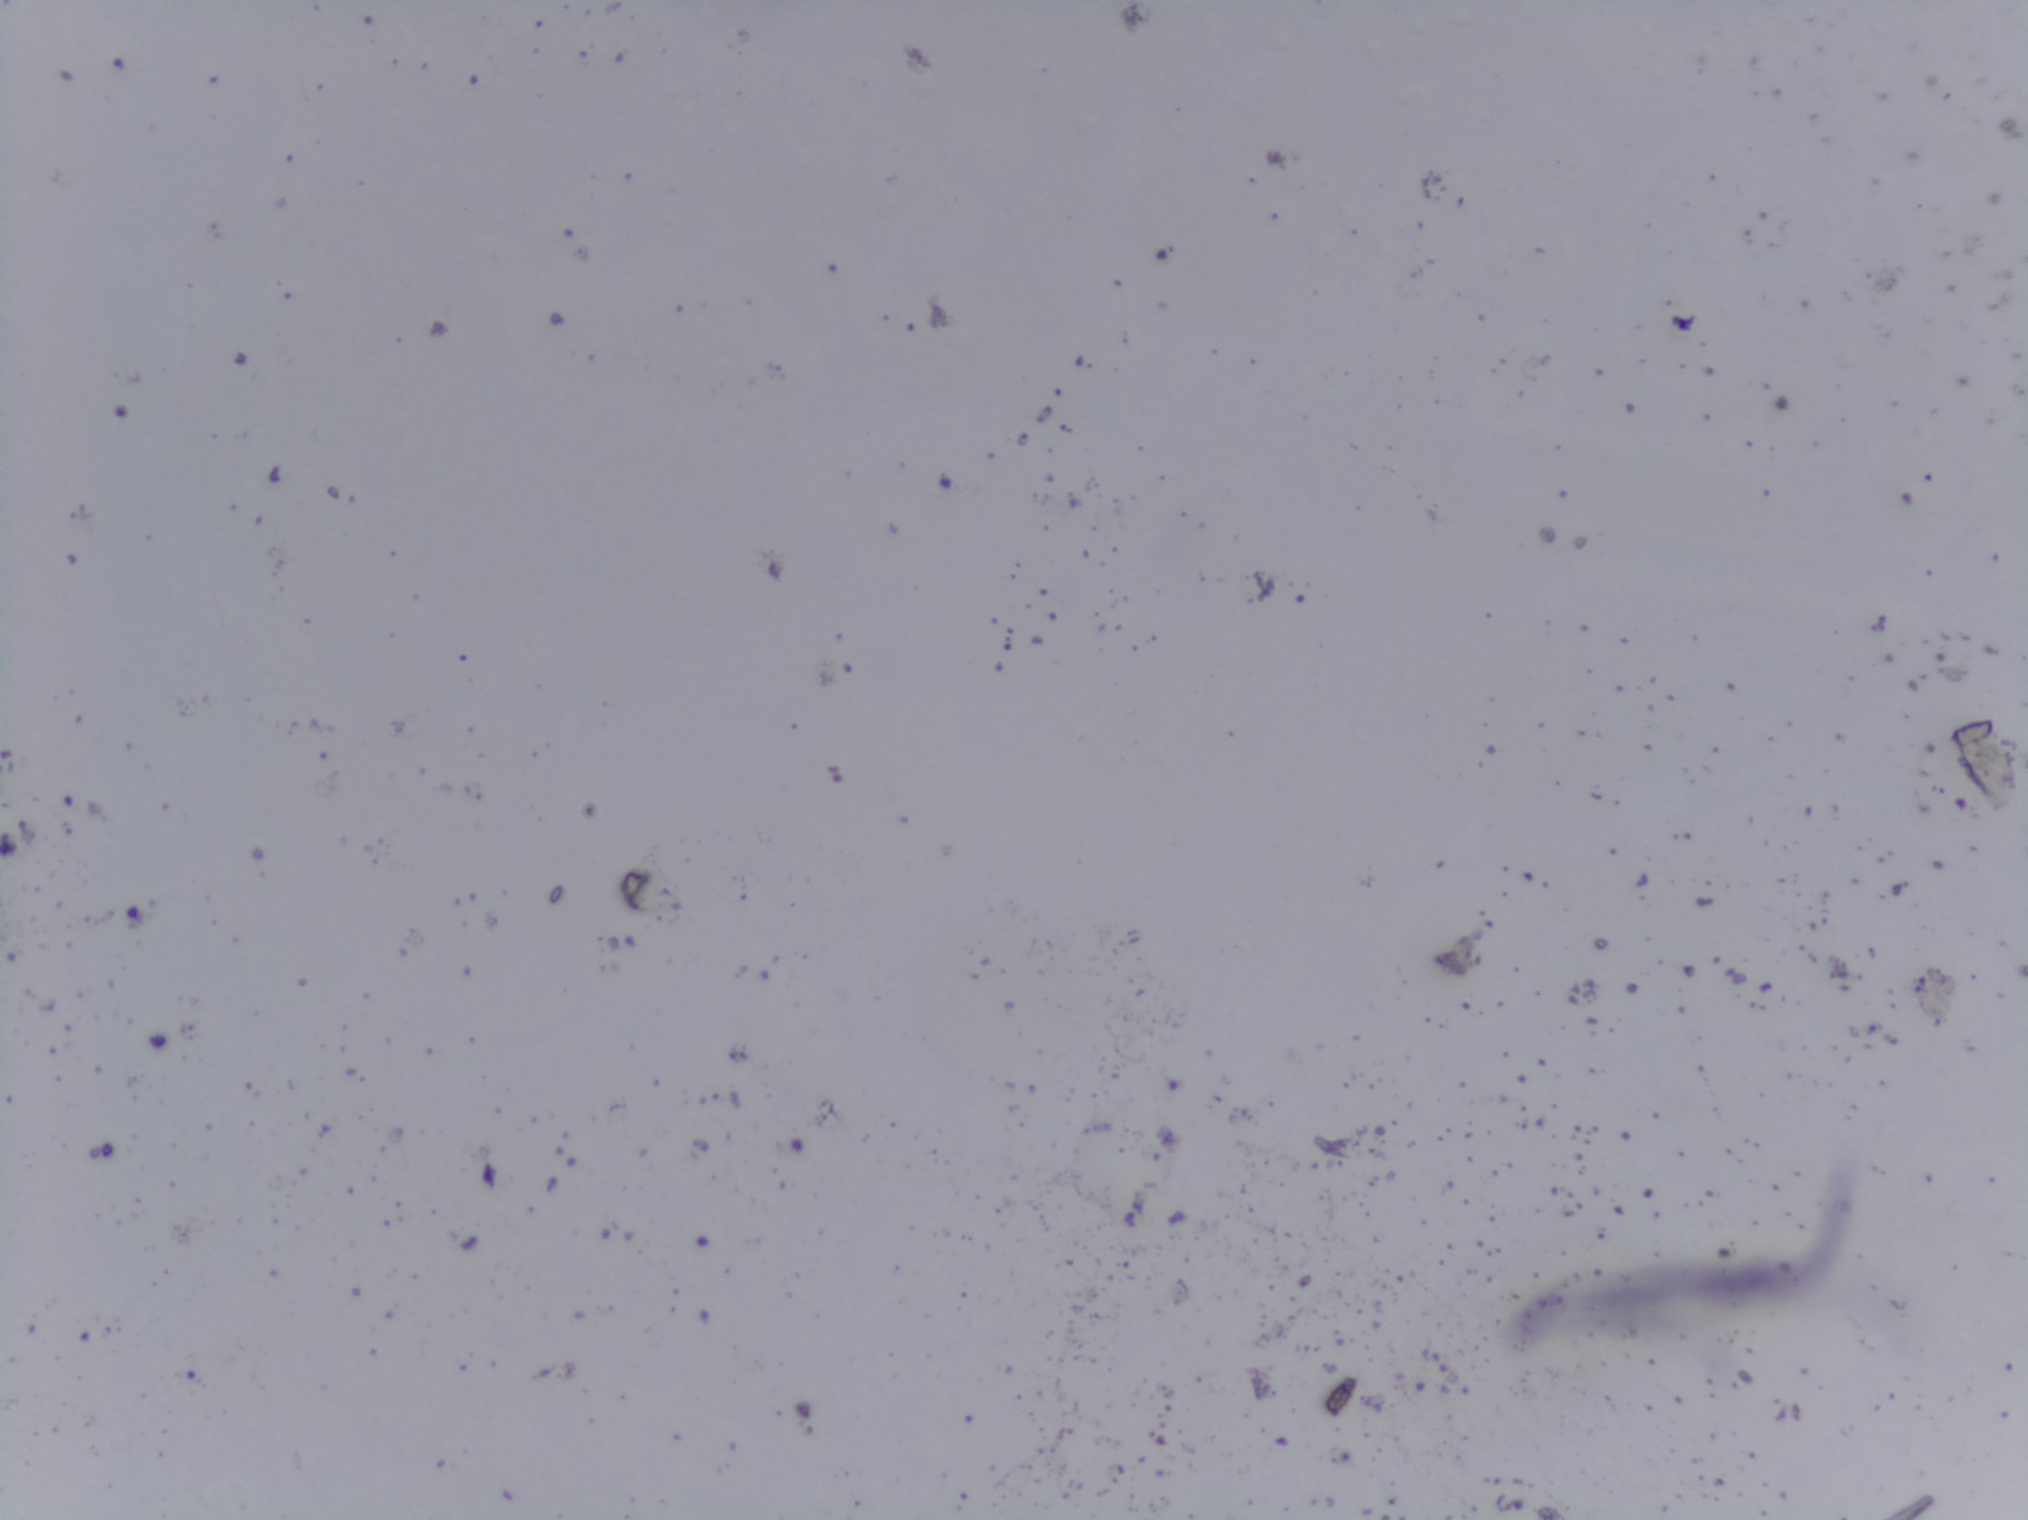
Photograph from an automated digital microscope: urine filter membrane, 4× objective.
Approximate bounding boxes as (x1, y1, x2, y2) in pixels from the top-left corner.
Schistosoma eggs: none outlined.